Microscope photograph (4× objective) of a membrane that a urine sample was filtered through.
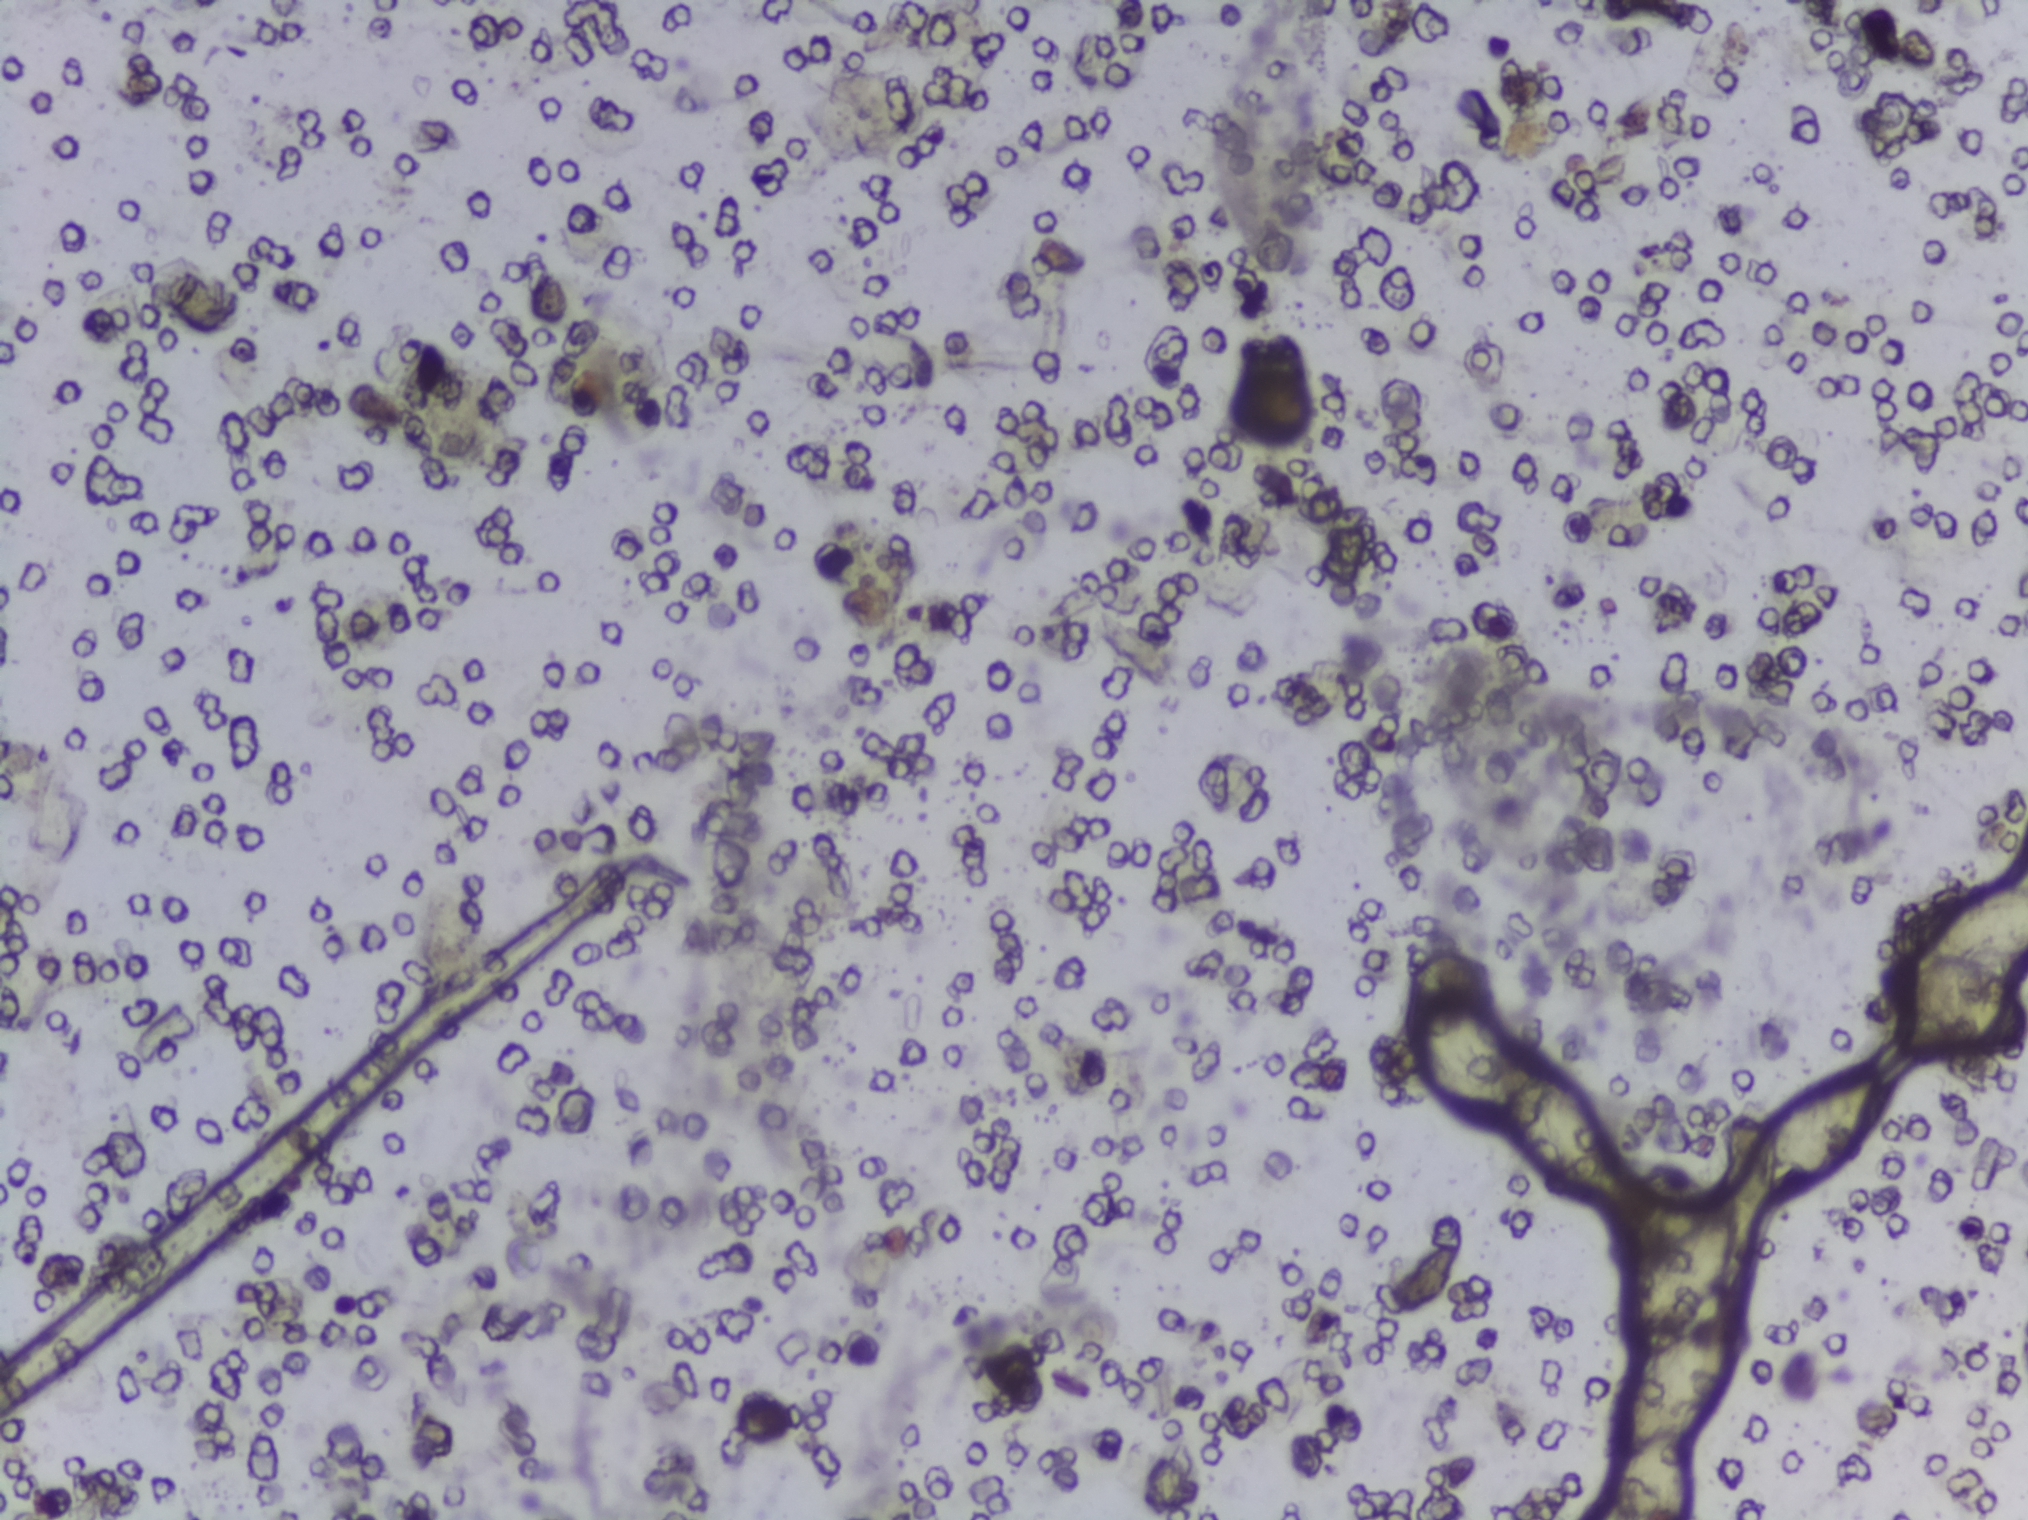
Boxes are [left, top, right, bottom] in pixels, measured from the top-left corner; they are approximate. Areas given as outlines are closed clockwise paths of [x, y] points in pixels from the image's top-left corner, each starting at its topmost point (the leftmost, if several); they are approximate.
Outlined Schistosoma egg areas, left to right:
1. outline [1412, 981], [1460, 997], [1485, 1023], [1503, 1060], [1545, 1073], [1588, 1110], [1608, 1150], [1603, 1201], [1577, 1200], [1539, 1166], [1516, 1132], [1459, 1112], [1422, 1079], [1411, 1057]
2. box [1604, 1305, 1740, 1519] (reaching the bottom edge of the frame)
3. box [1627, 1203, 1742, 1334]
4. box [1765, 1070, 1882, 1201]
5. box [1875, 883, 2027, 1057] (reaching the right edge of the frame)
Marked pixels, not the boxes and the outline around them: about 2.5% of the image. An outlined area can hold more than one egg. A marked egg may occasionally be S. mansoni rather than S. haematobium.